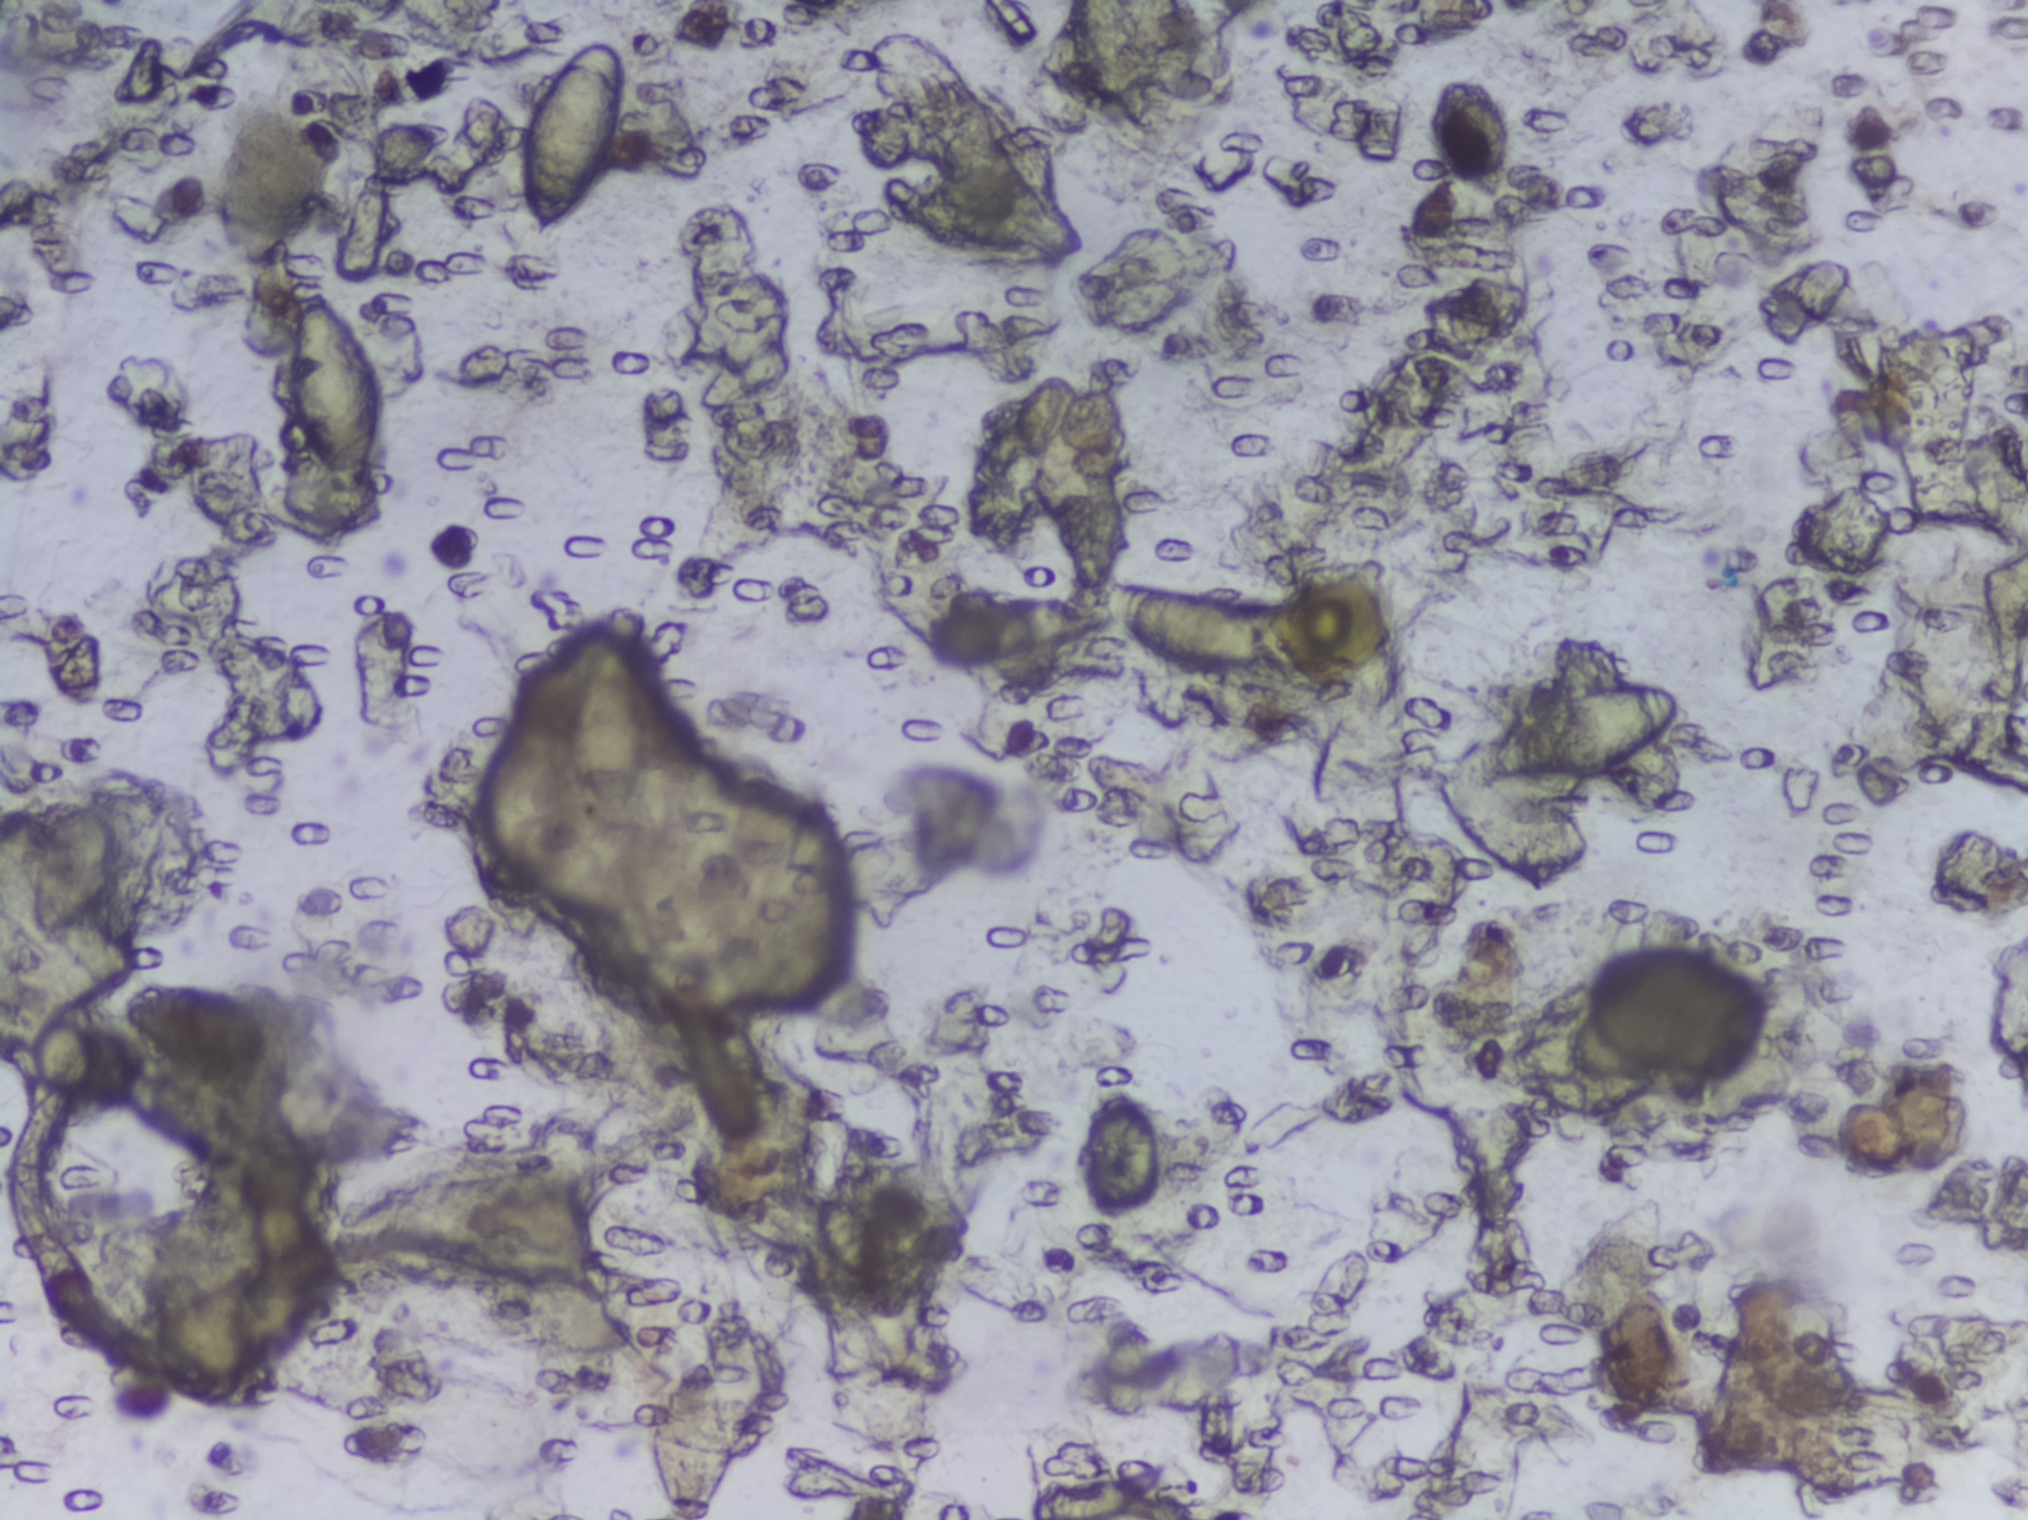
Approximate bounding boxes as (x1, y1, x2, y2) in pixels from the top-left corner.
Schistosoma eggs are outlined in the expert annotation at (25, 802, 114, 940); (123, 982, 266, 1072); (284, 290, 383, 495); (482, 712, 571, 882); (518, 40, 628, 238); (570, 639, 649, 821); (641, 1352, 735, 1519) (reaching the bottom edge of the frame); (1114, 584, 1260, 669); (1485, 679, 1681, 781); (1567, 1195, 1668, 1331) (left to right). A single outlined area may contain several eggs. A marked egg may occasionally be S. mansoni rather than S. haematobium.
Microscope photograph (4× objective) of a membrane that a urine sample was filtered through.